Photograph from an automated digital microscope: urine filter membrane, 4× objective. Field of view: about 1.5 mm wide and 1.1 mm high.
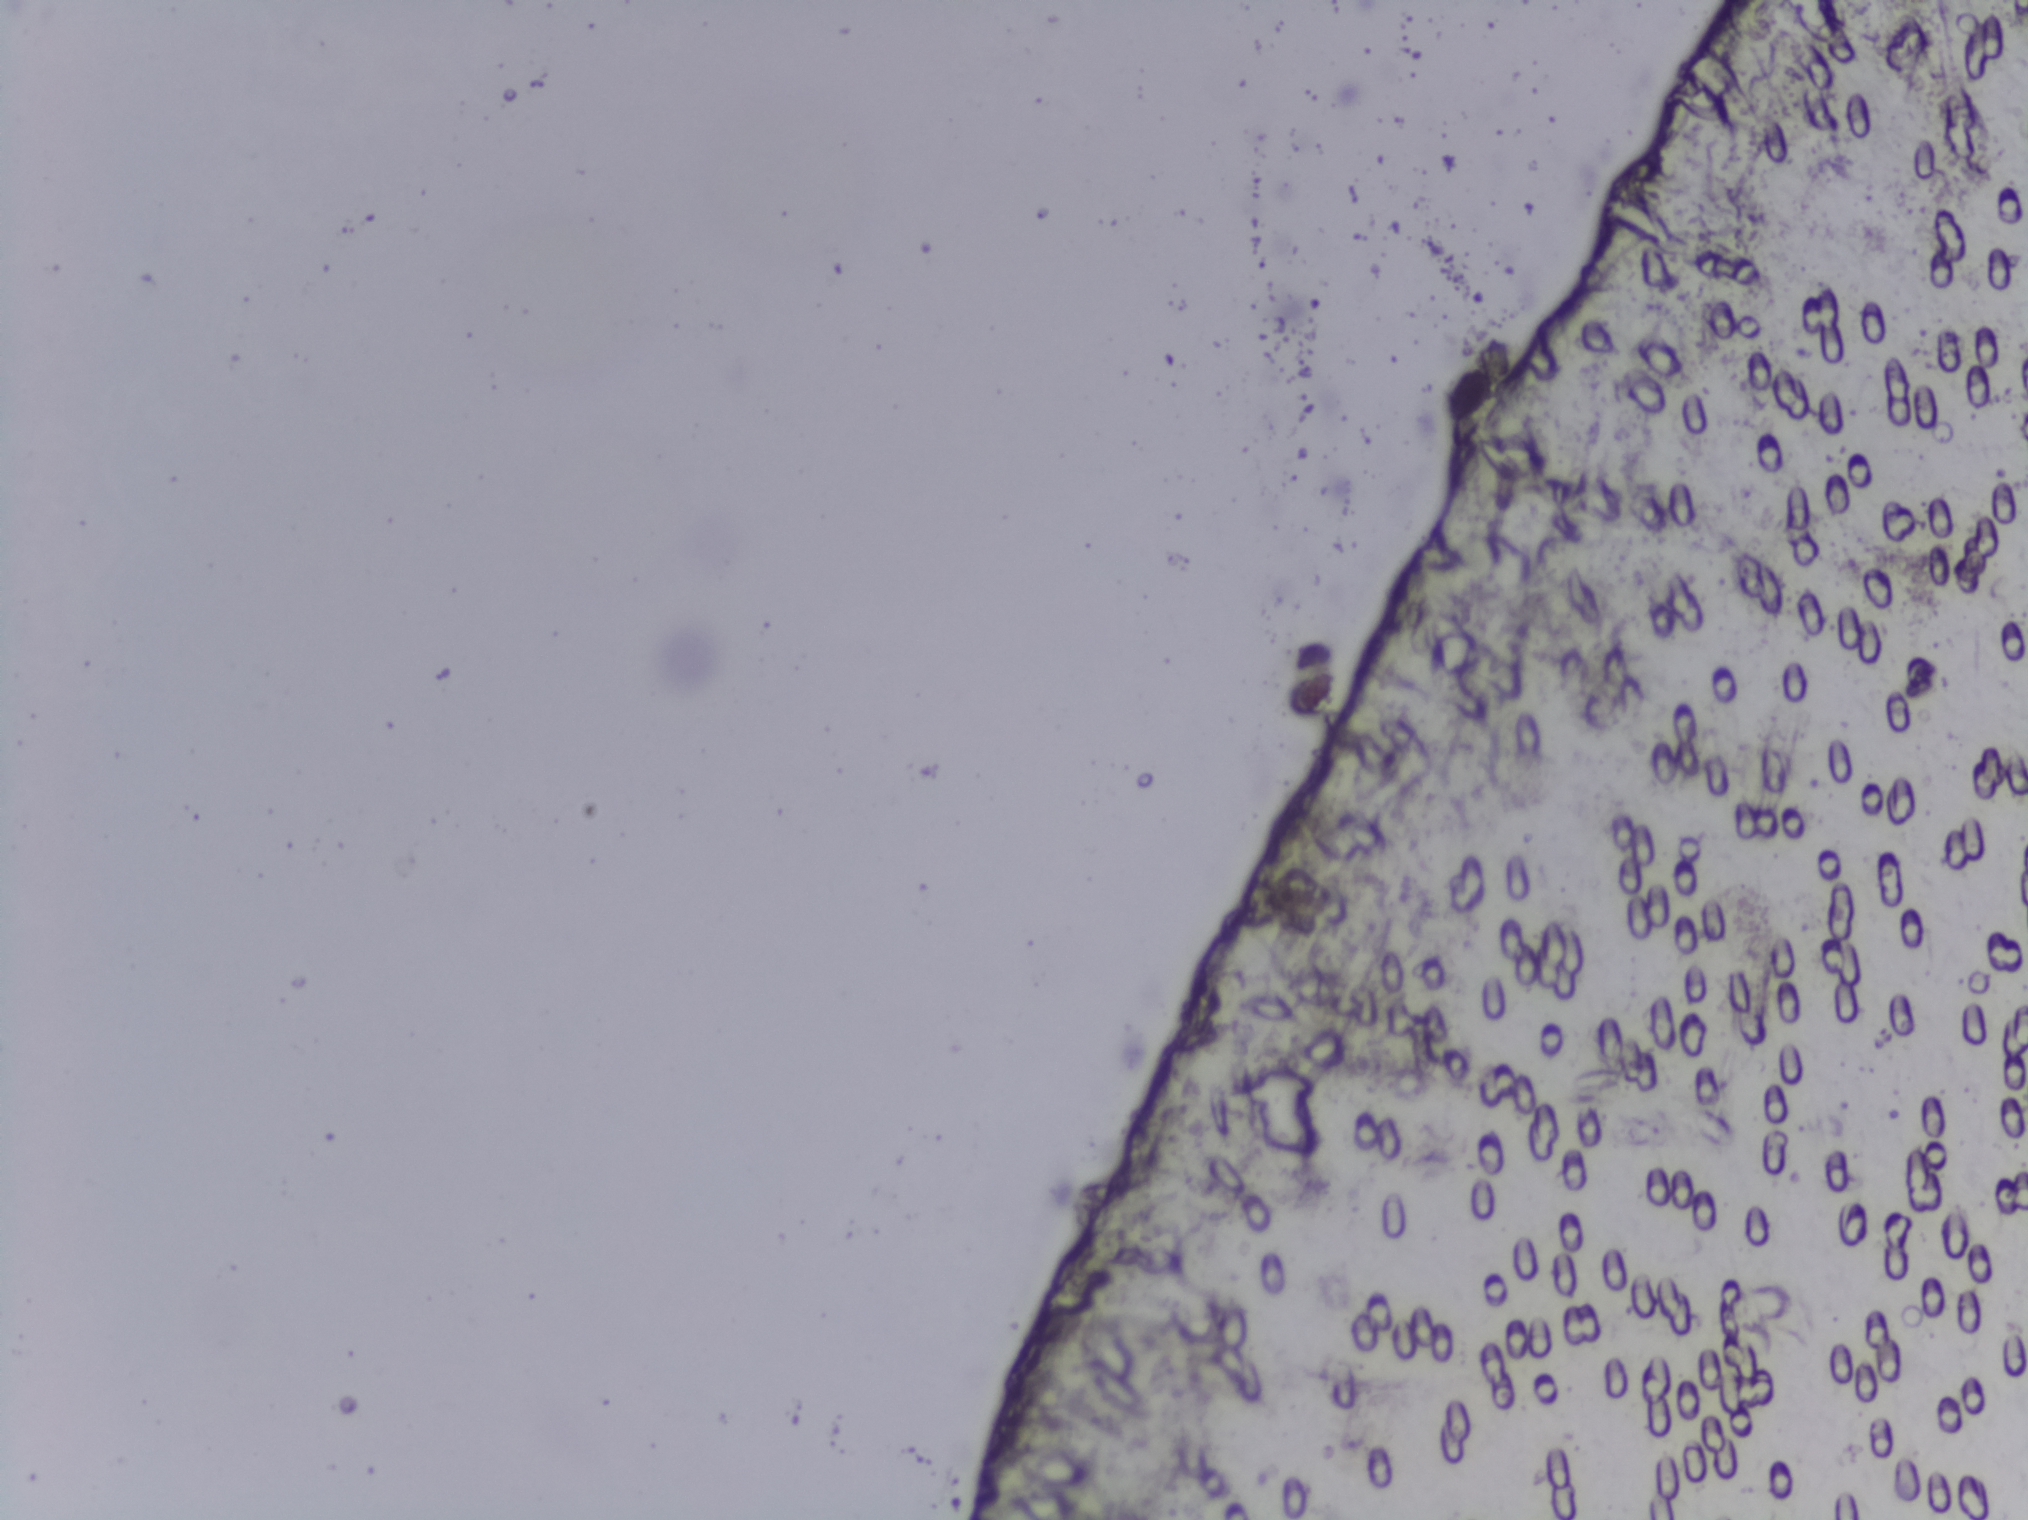
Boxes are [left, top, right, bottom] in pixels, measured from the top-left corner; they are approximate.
Schistosoma eggs: none outlined.